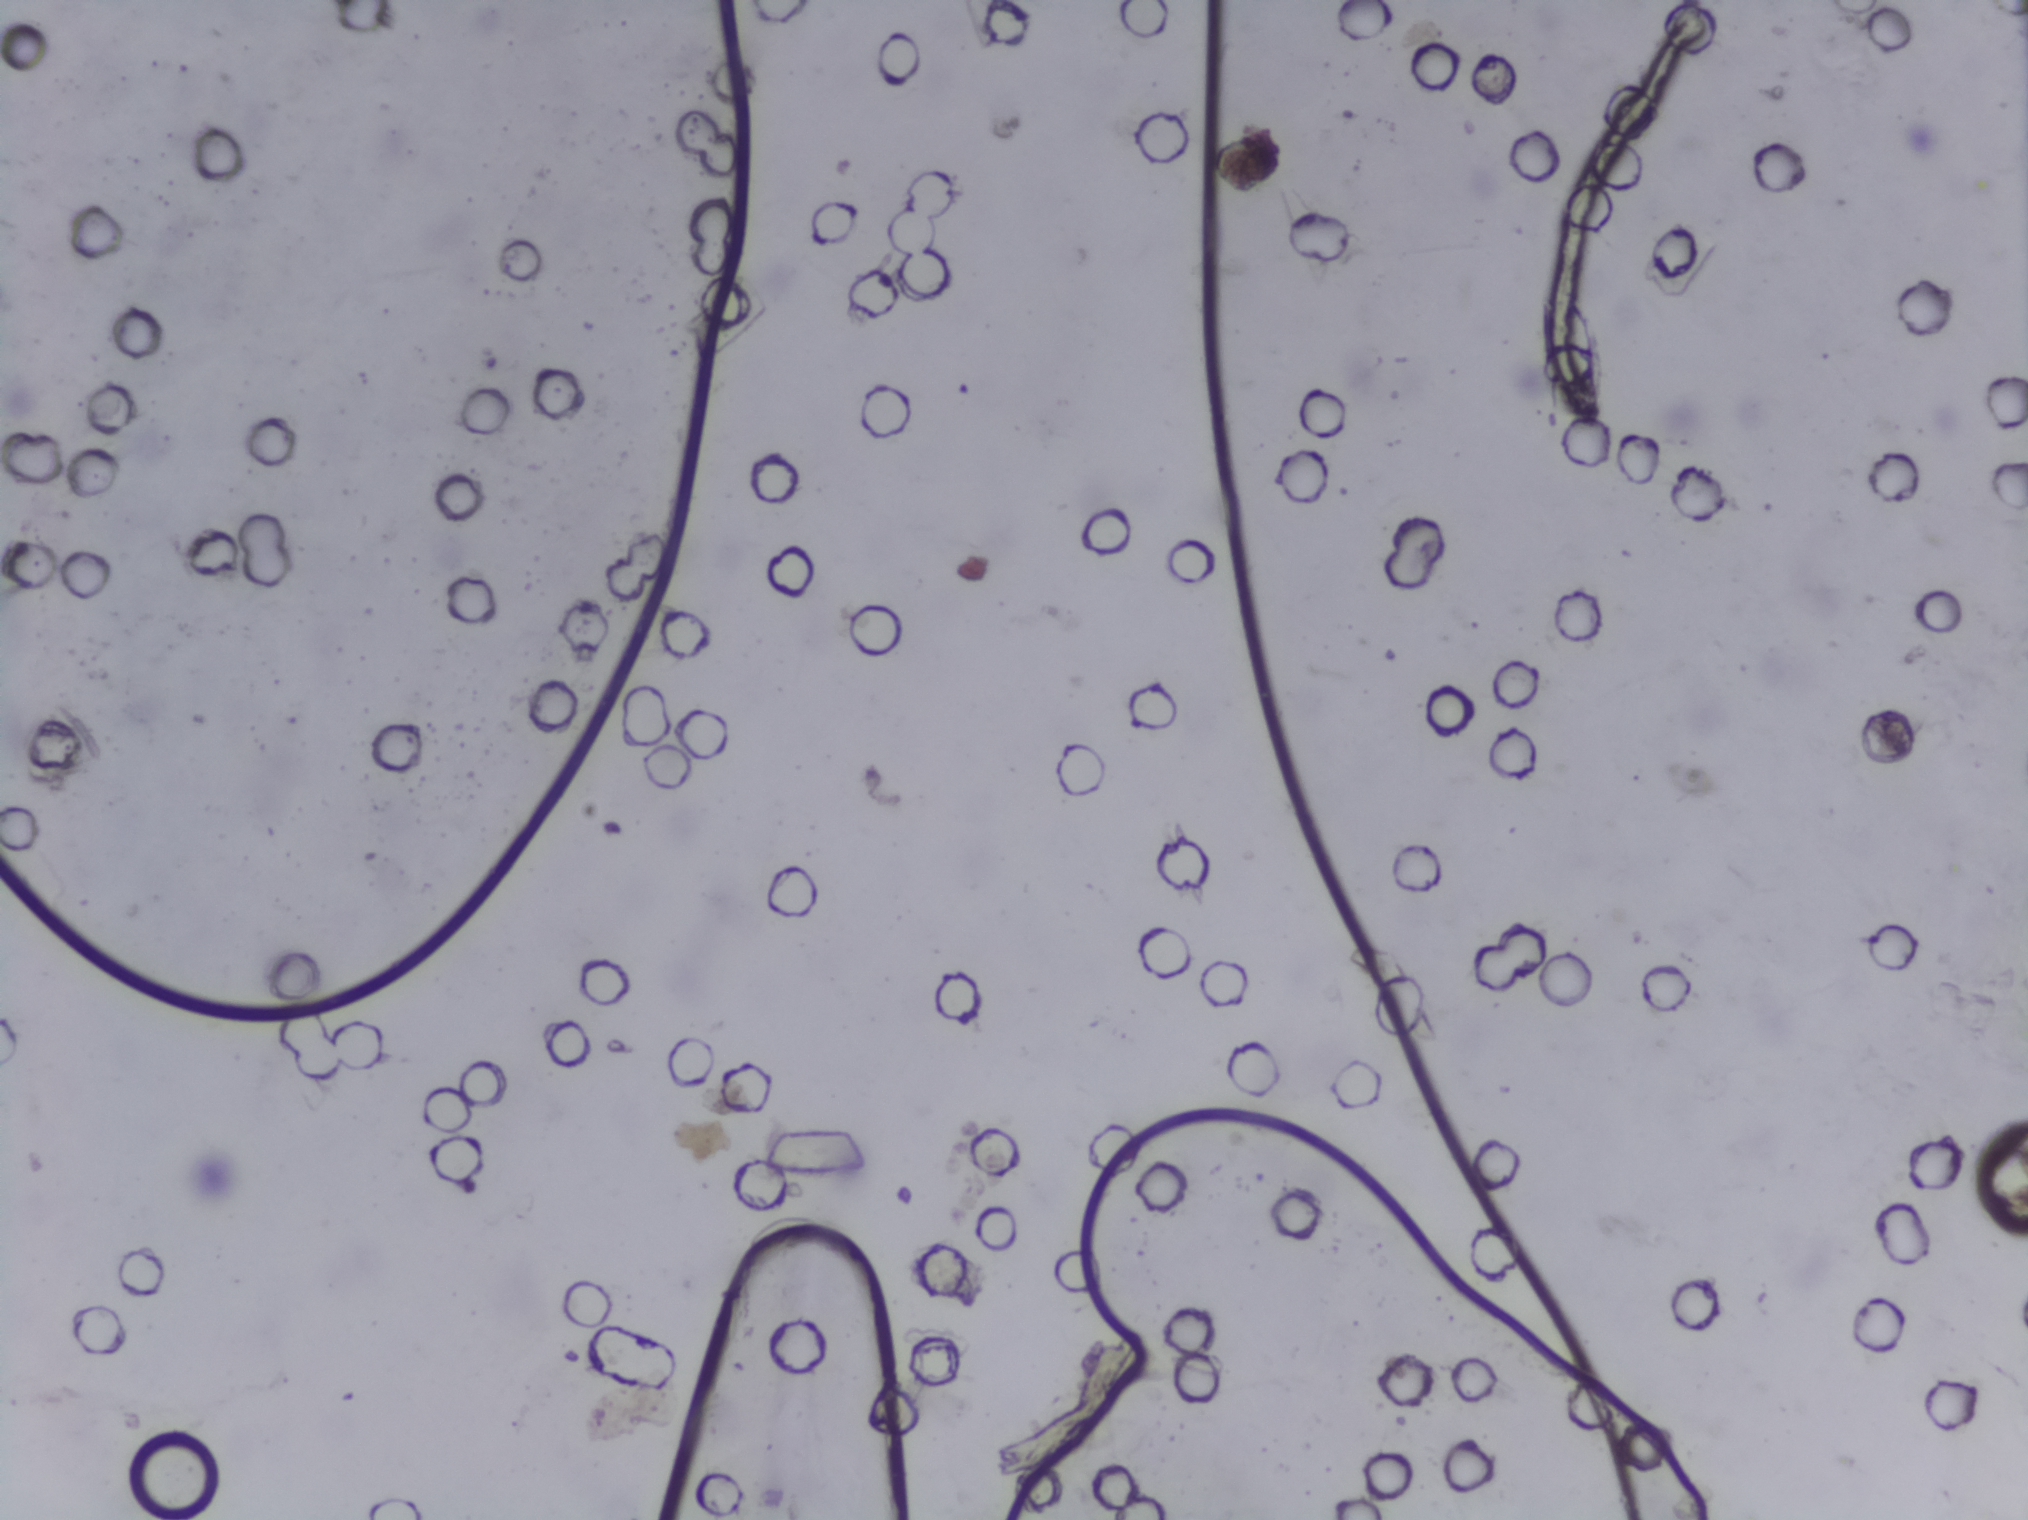
Photograph from an automated digital microscope: urine filter membrane, 4× objective.
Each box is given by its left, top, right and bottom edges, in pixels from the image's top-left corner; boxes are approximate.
The expert annotation outlines no Schistosoma egg in this image.